One field of view of a urine filter membrane, 4× objective, 2028 × 1520 pixels.
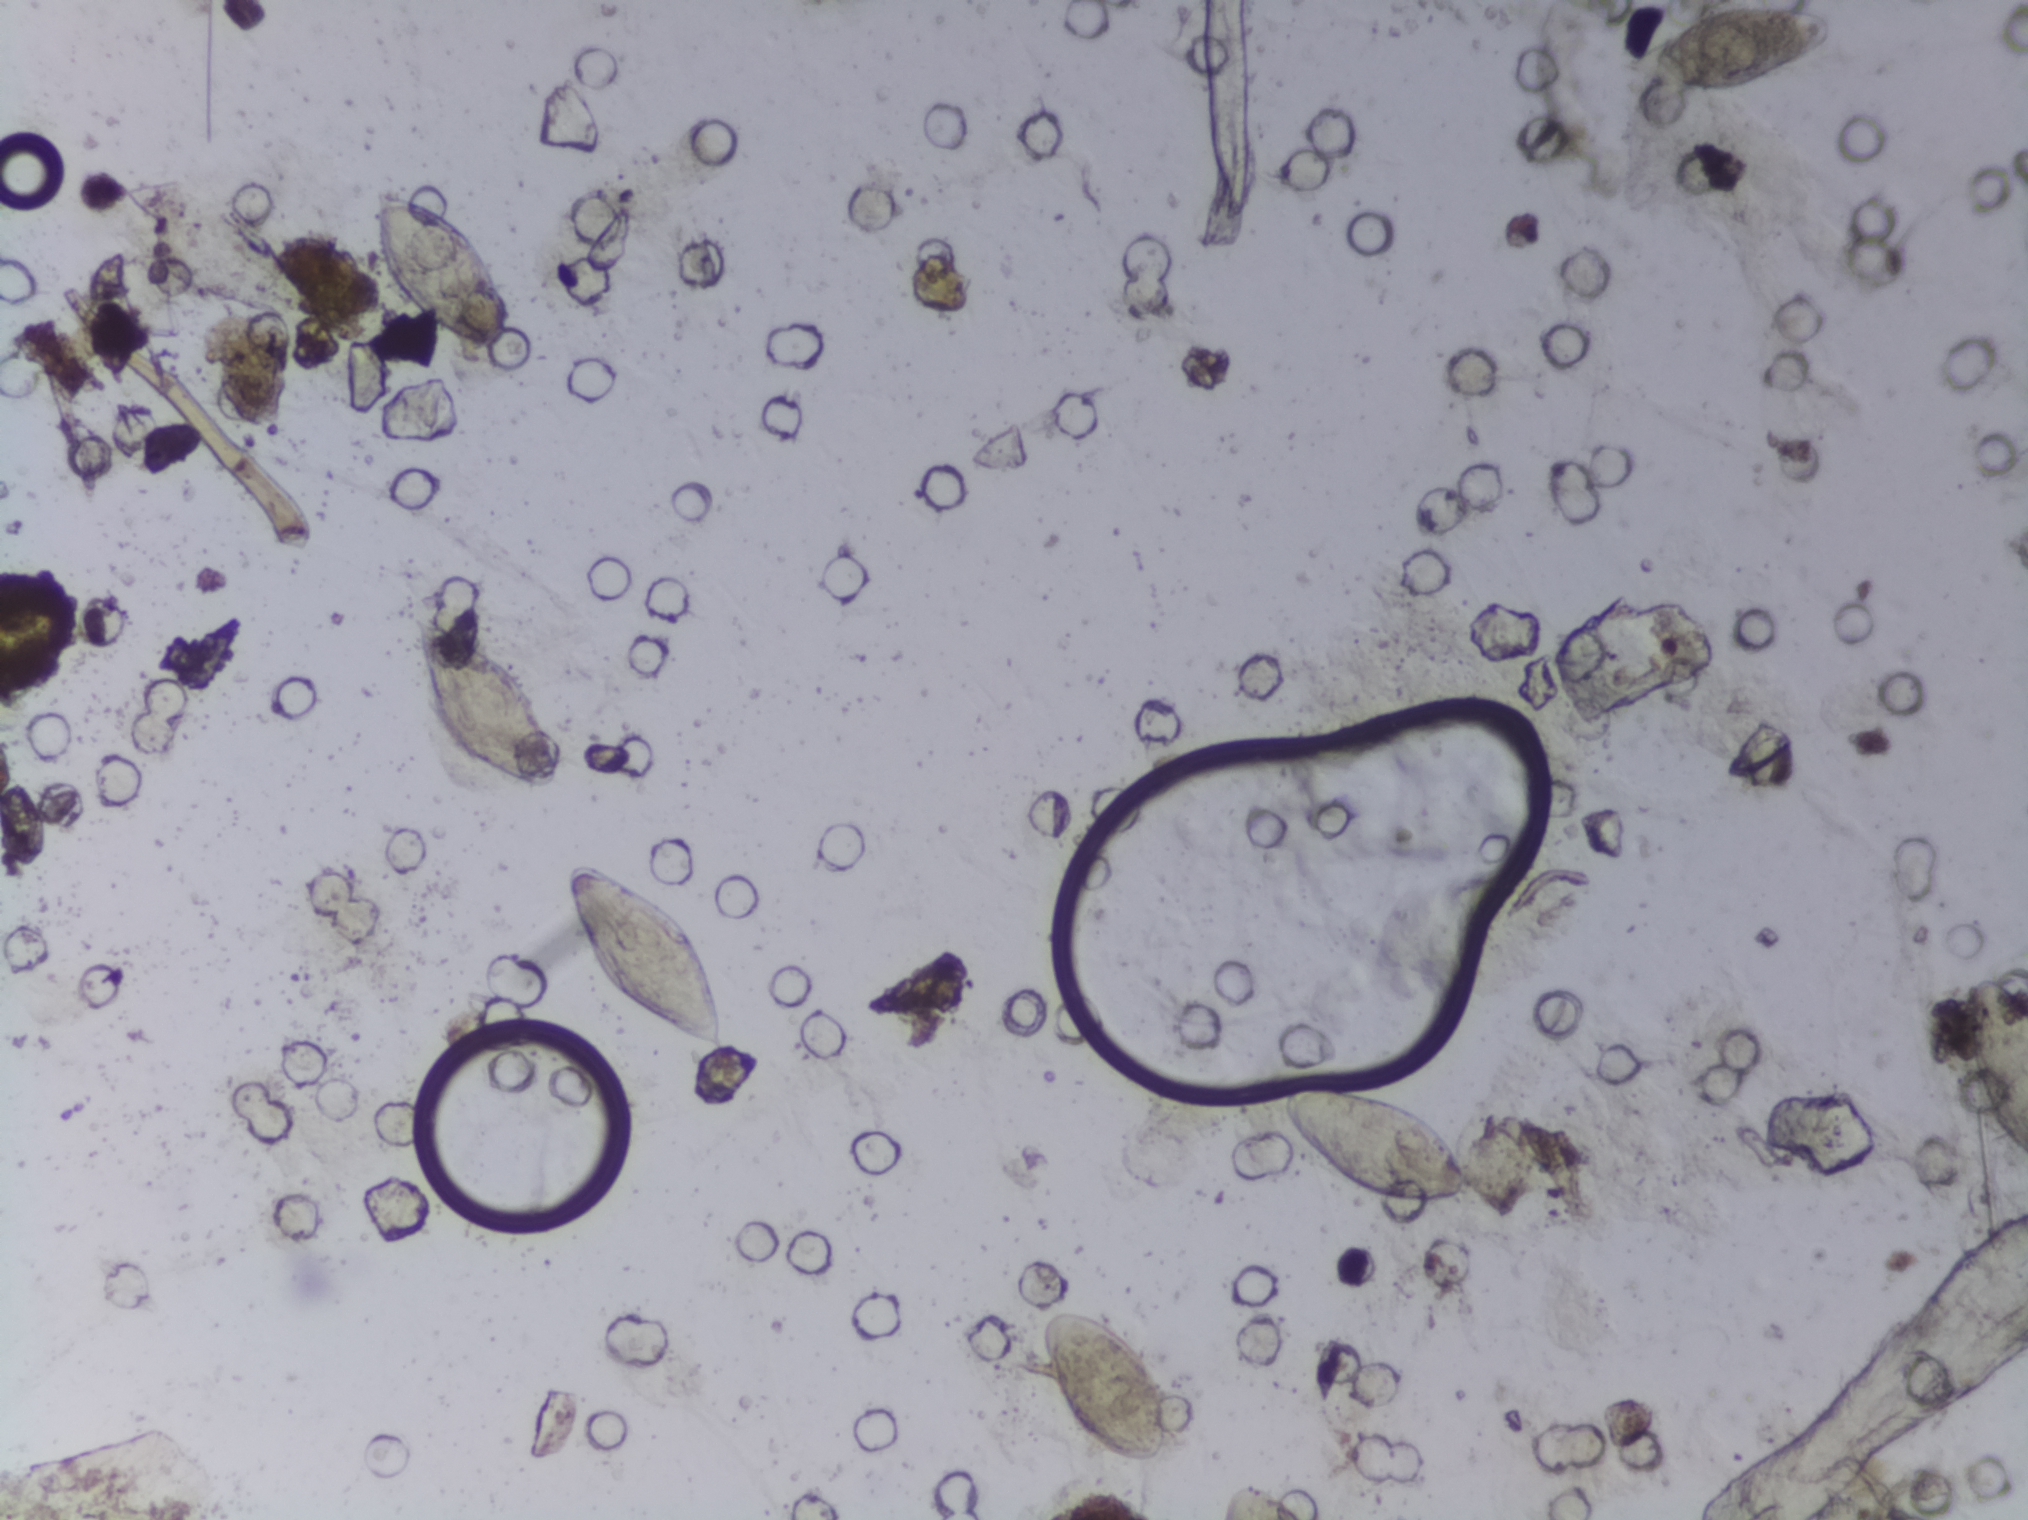
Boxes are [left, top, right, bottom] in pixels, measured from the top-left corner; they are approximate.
Areas outlined as Schistosoma eggs, left to right:
1. [368, 181, 512, 348]
2. [409, 614, 561, 790]
3. [562, 862, 728, 1055]
4. [1018, 1312, 1169, 1465]
5. [1277, 1083, 1475, 1206]
6. [1626, 0, 1847, 92] (reaching the top edge of the frame)
7. [1959, 972, 2027, 1164] (reaching the right edge of the frame)
An outlined area can hold more than one egg.